One field of view of a urine filter membrane, 4× objective, 2028 × 1520 pixels.
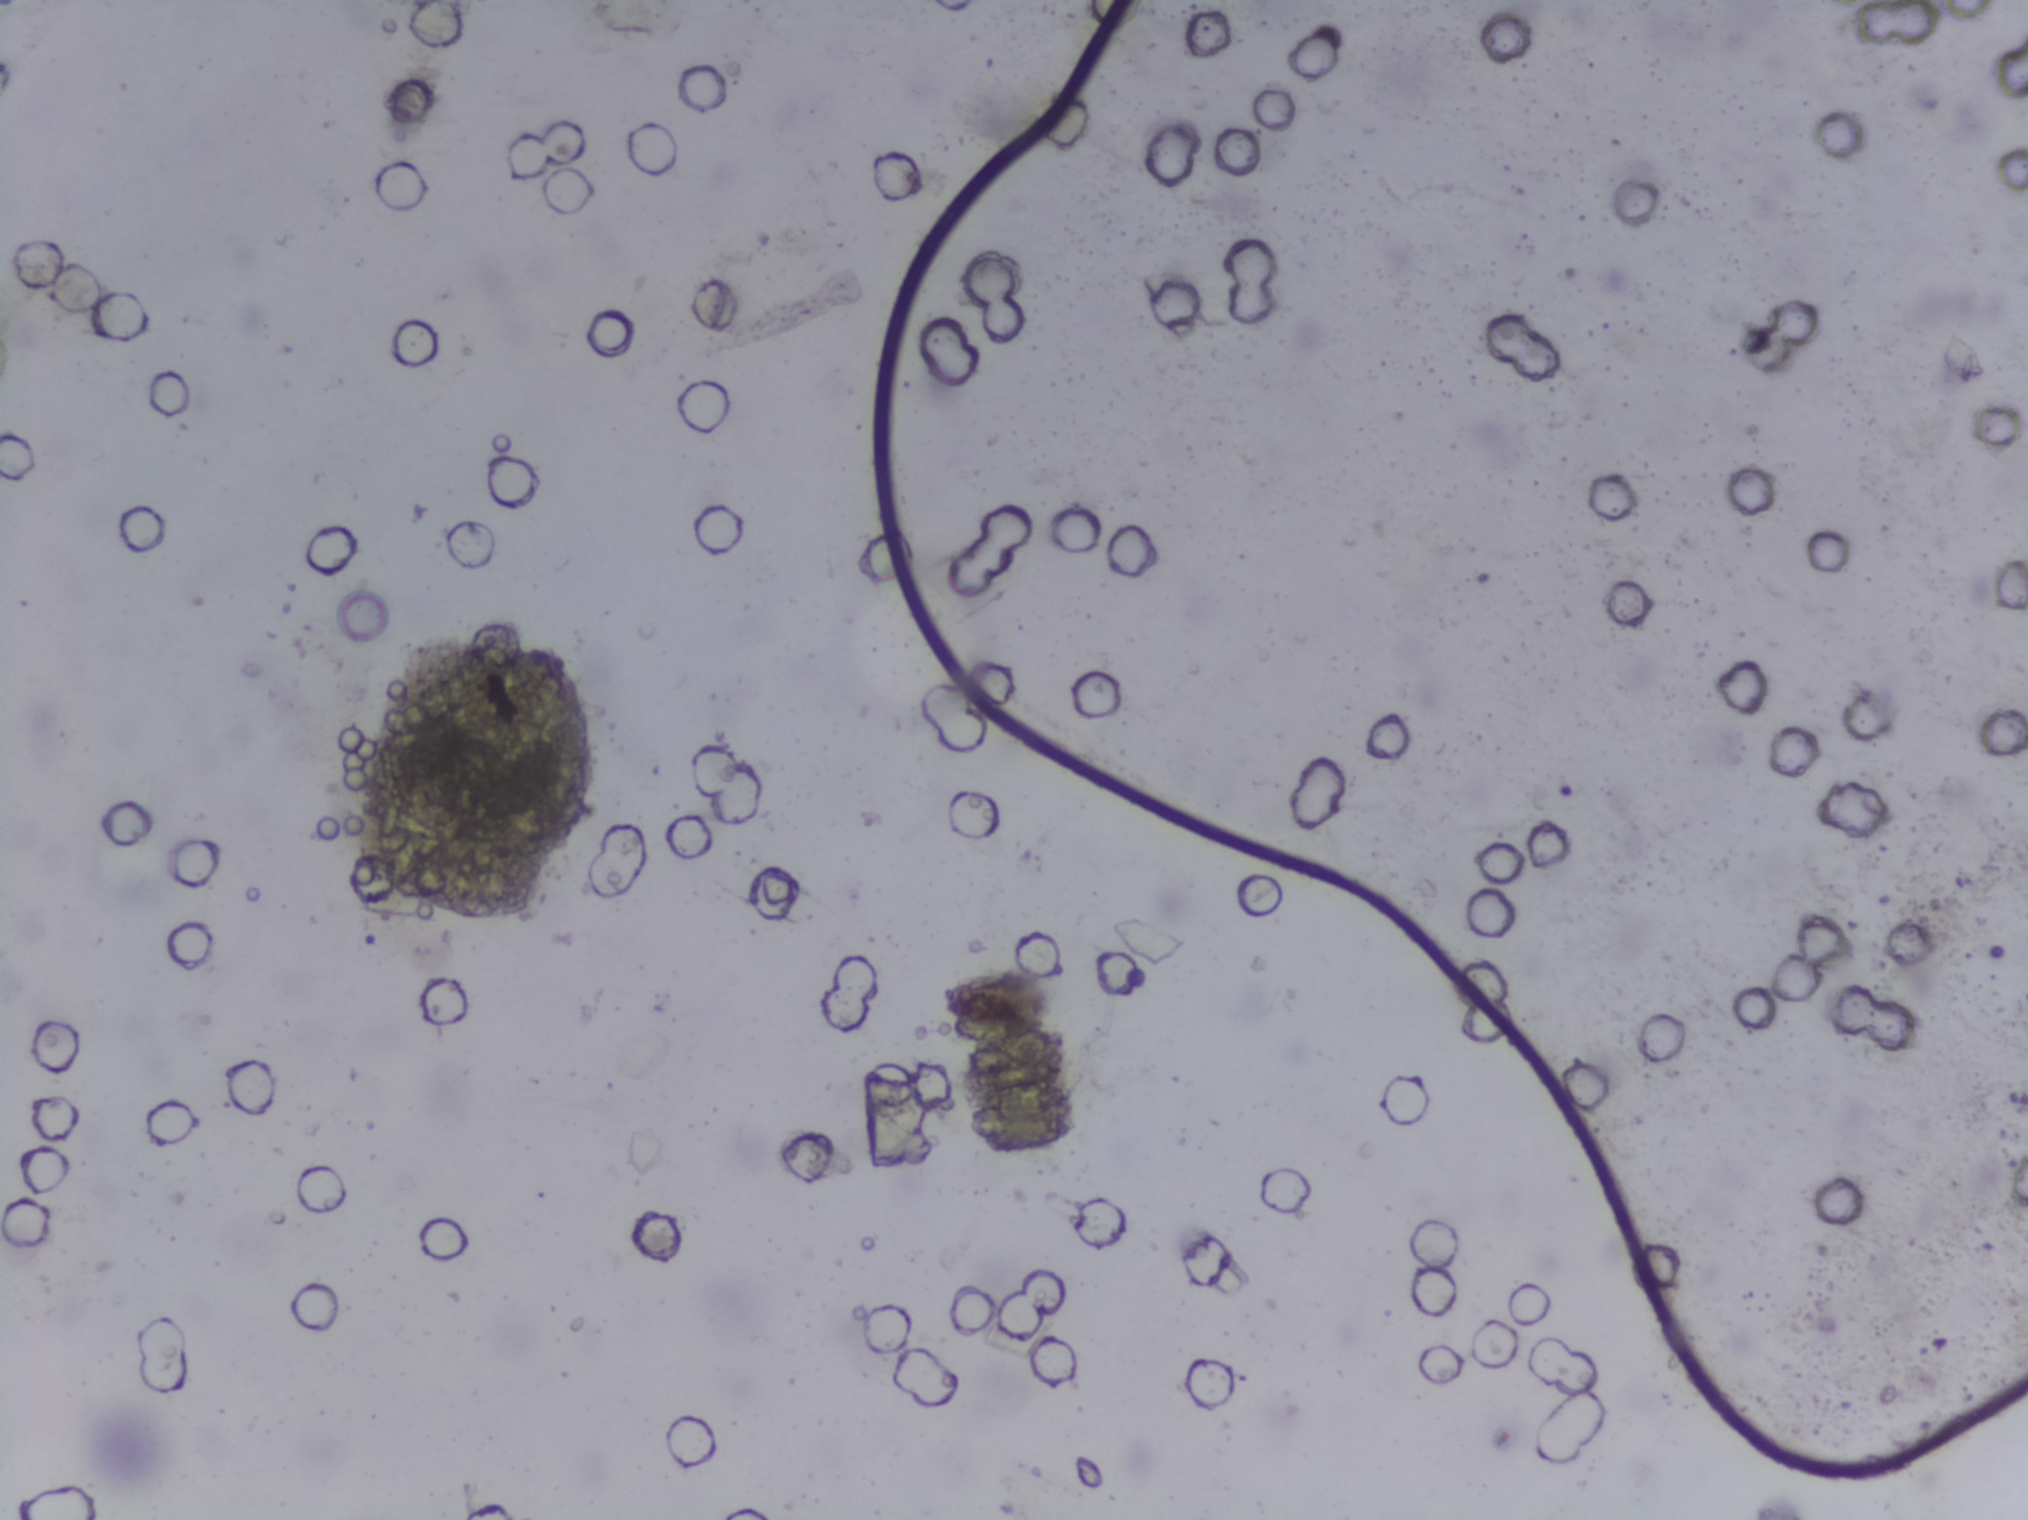
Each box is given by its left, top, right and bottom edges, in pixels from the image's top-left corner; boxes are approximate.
The expert annotation outlines no Schistosoma egg in this image.